Urine filtration membrane under a 4× objective, photographed by an automated digital microscope.
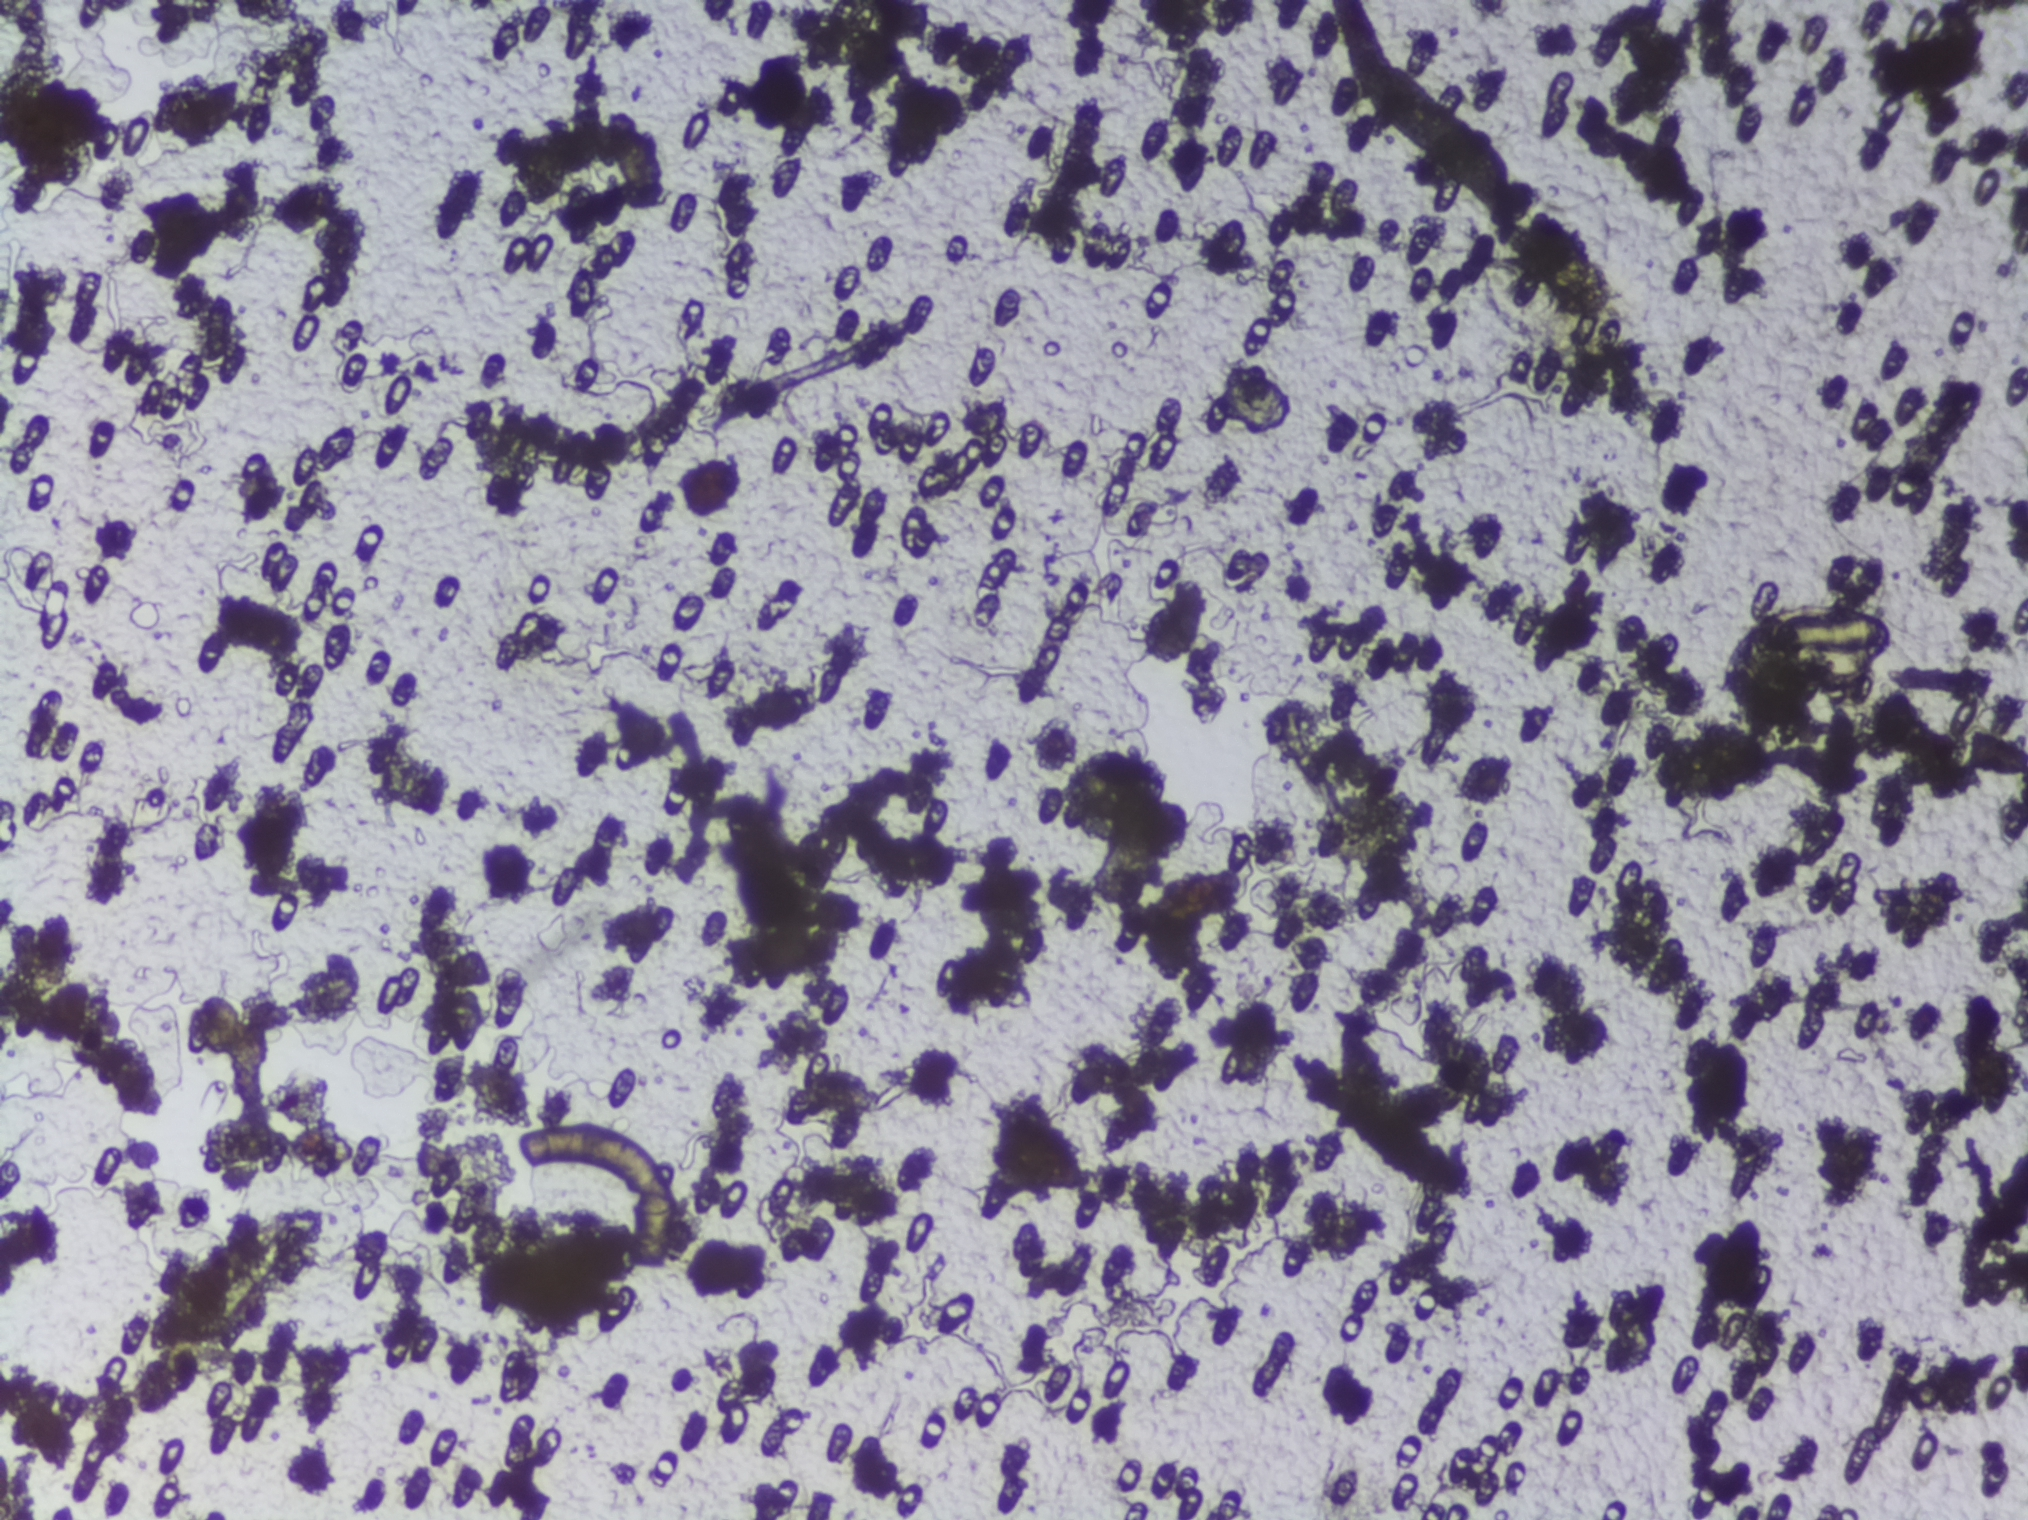
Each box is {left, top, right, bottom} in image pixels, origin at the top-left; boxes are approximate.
Findings: one area outlined as Schistosoma eggs. Location: {1750, 600, 1894, 684}. Marked pixels, not the box around them: about 0.3% of the image. A single outlined area may contain several eggs.